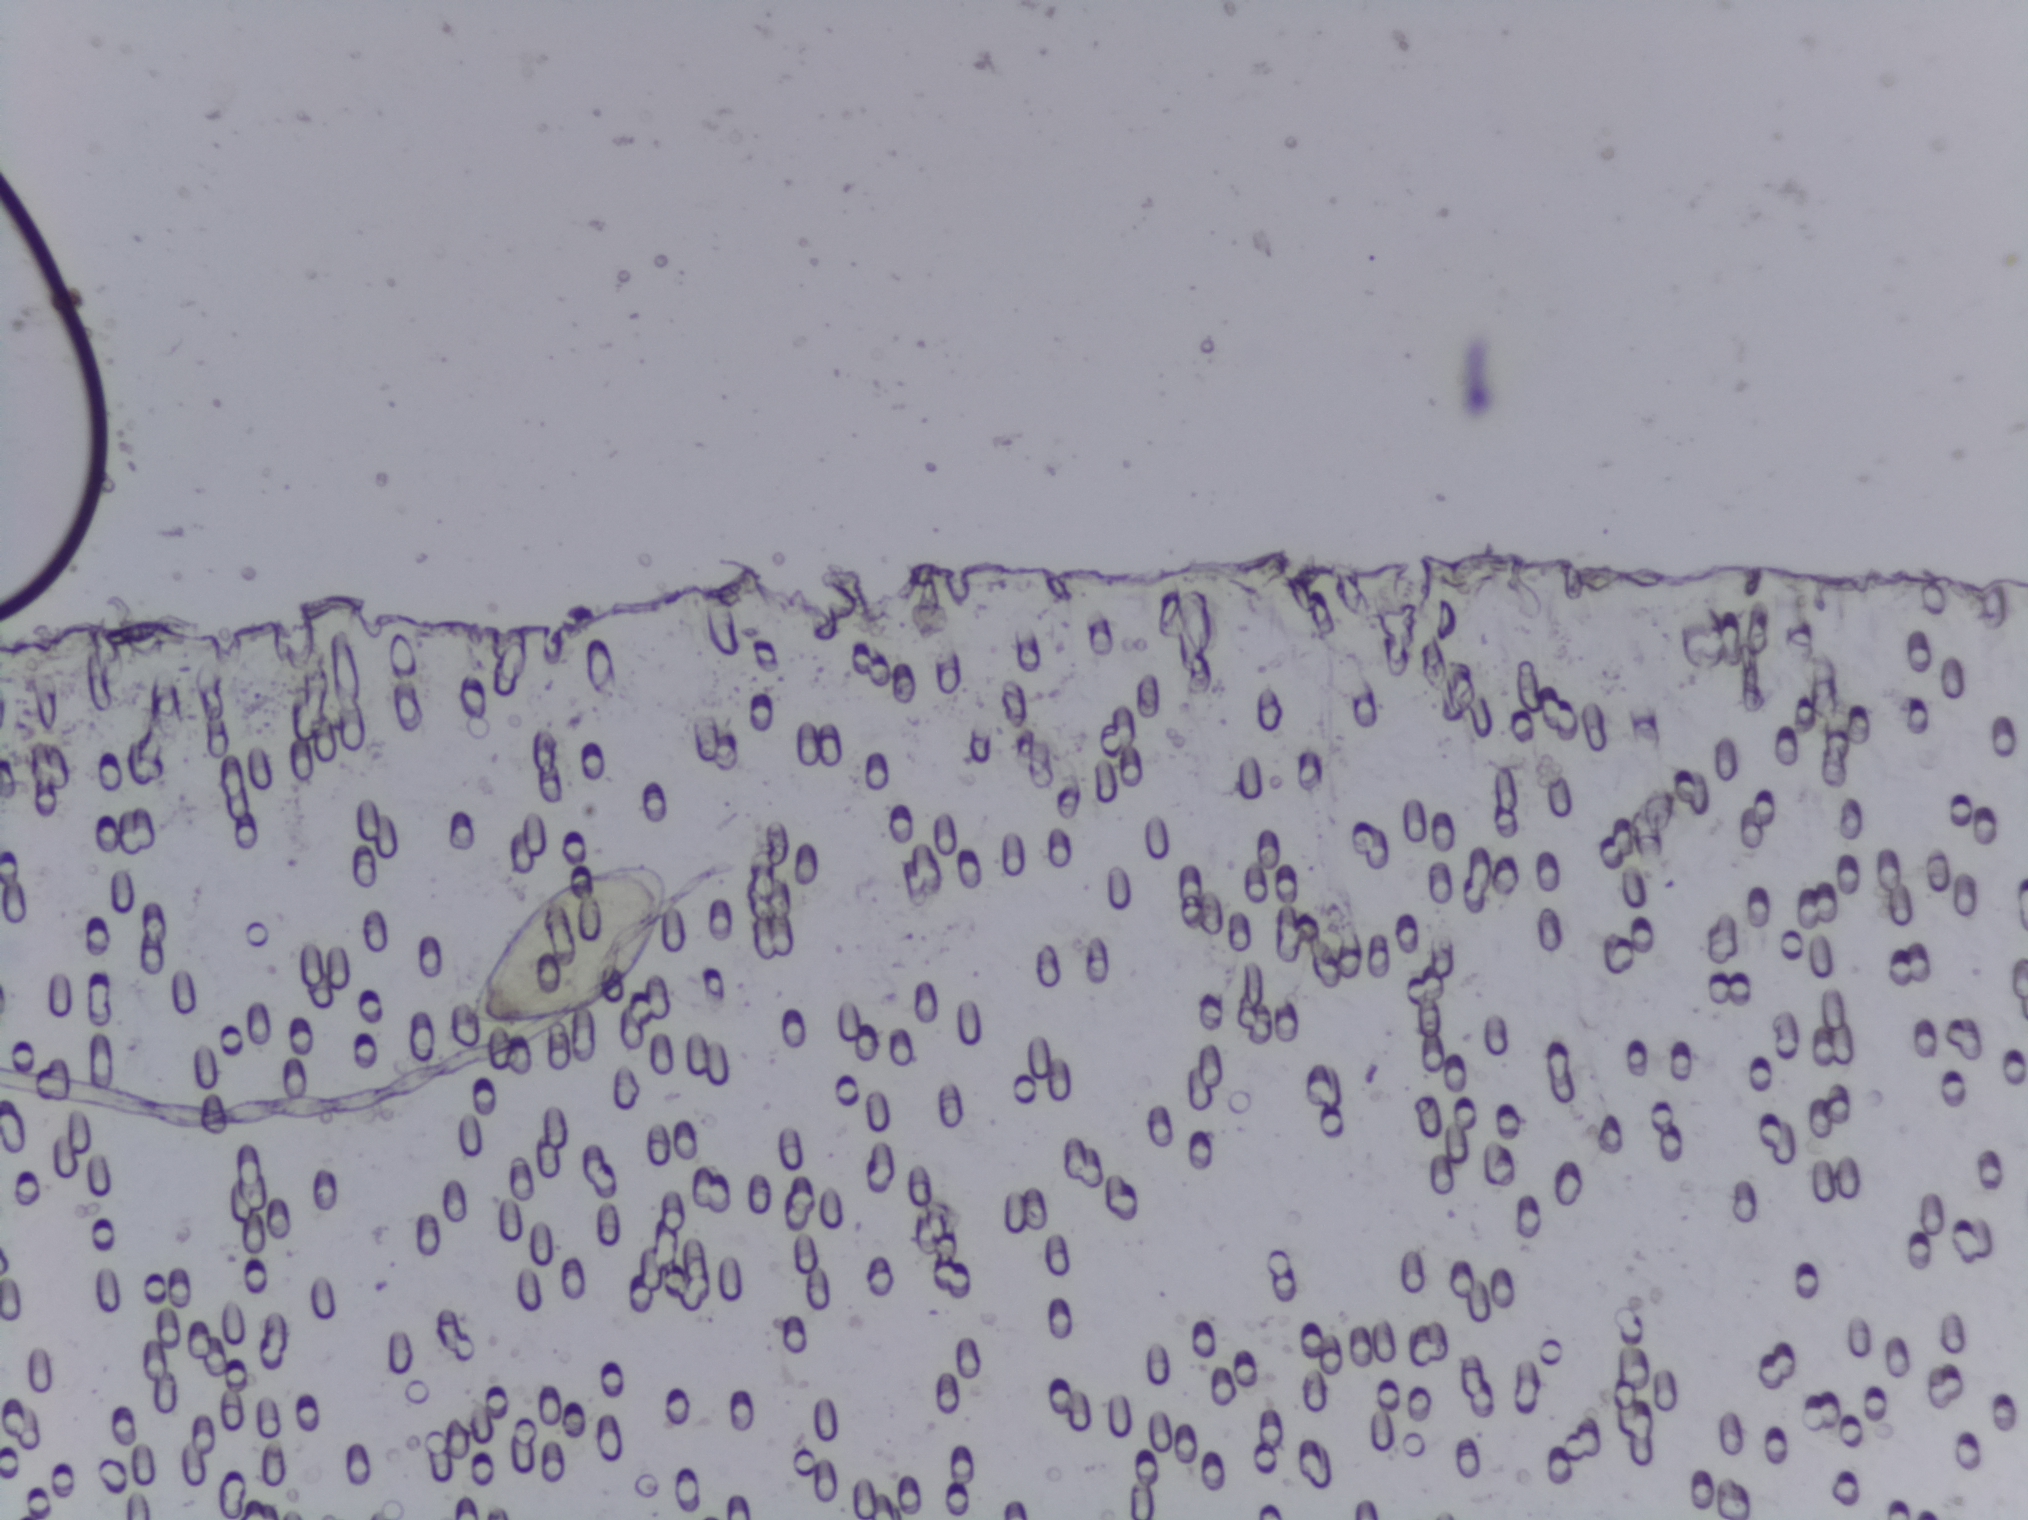
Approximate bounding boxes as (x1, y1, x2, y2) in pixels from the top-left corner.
Areas outlined as Schistosoma eggs: (461, 862, 667, 1032). Eggs that touch can end up inside the same outlined area.
Microscope photograph (4× objective) of a membrane that a urine sample was filtered through. Field of view: about 1.5 mm wide and 1.1 mm high.